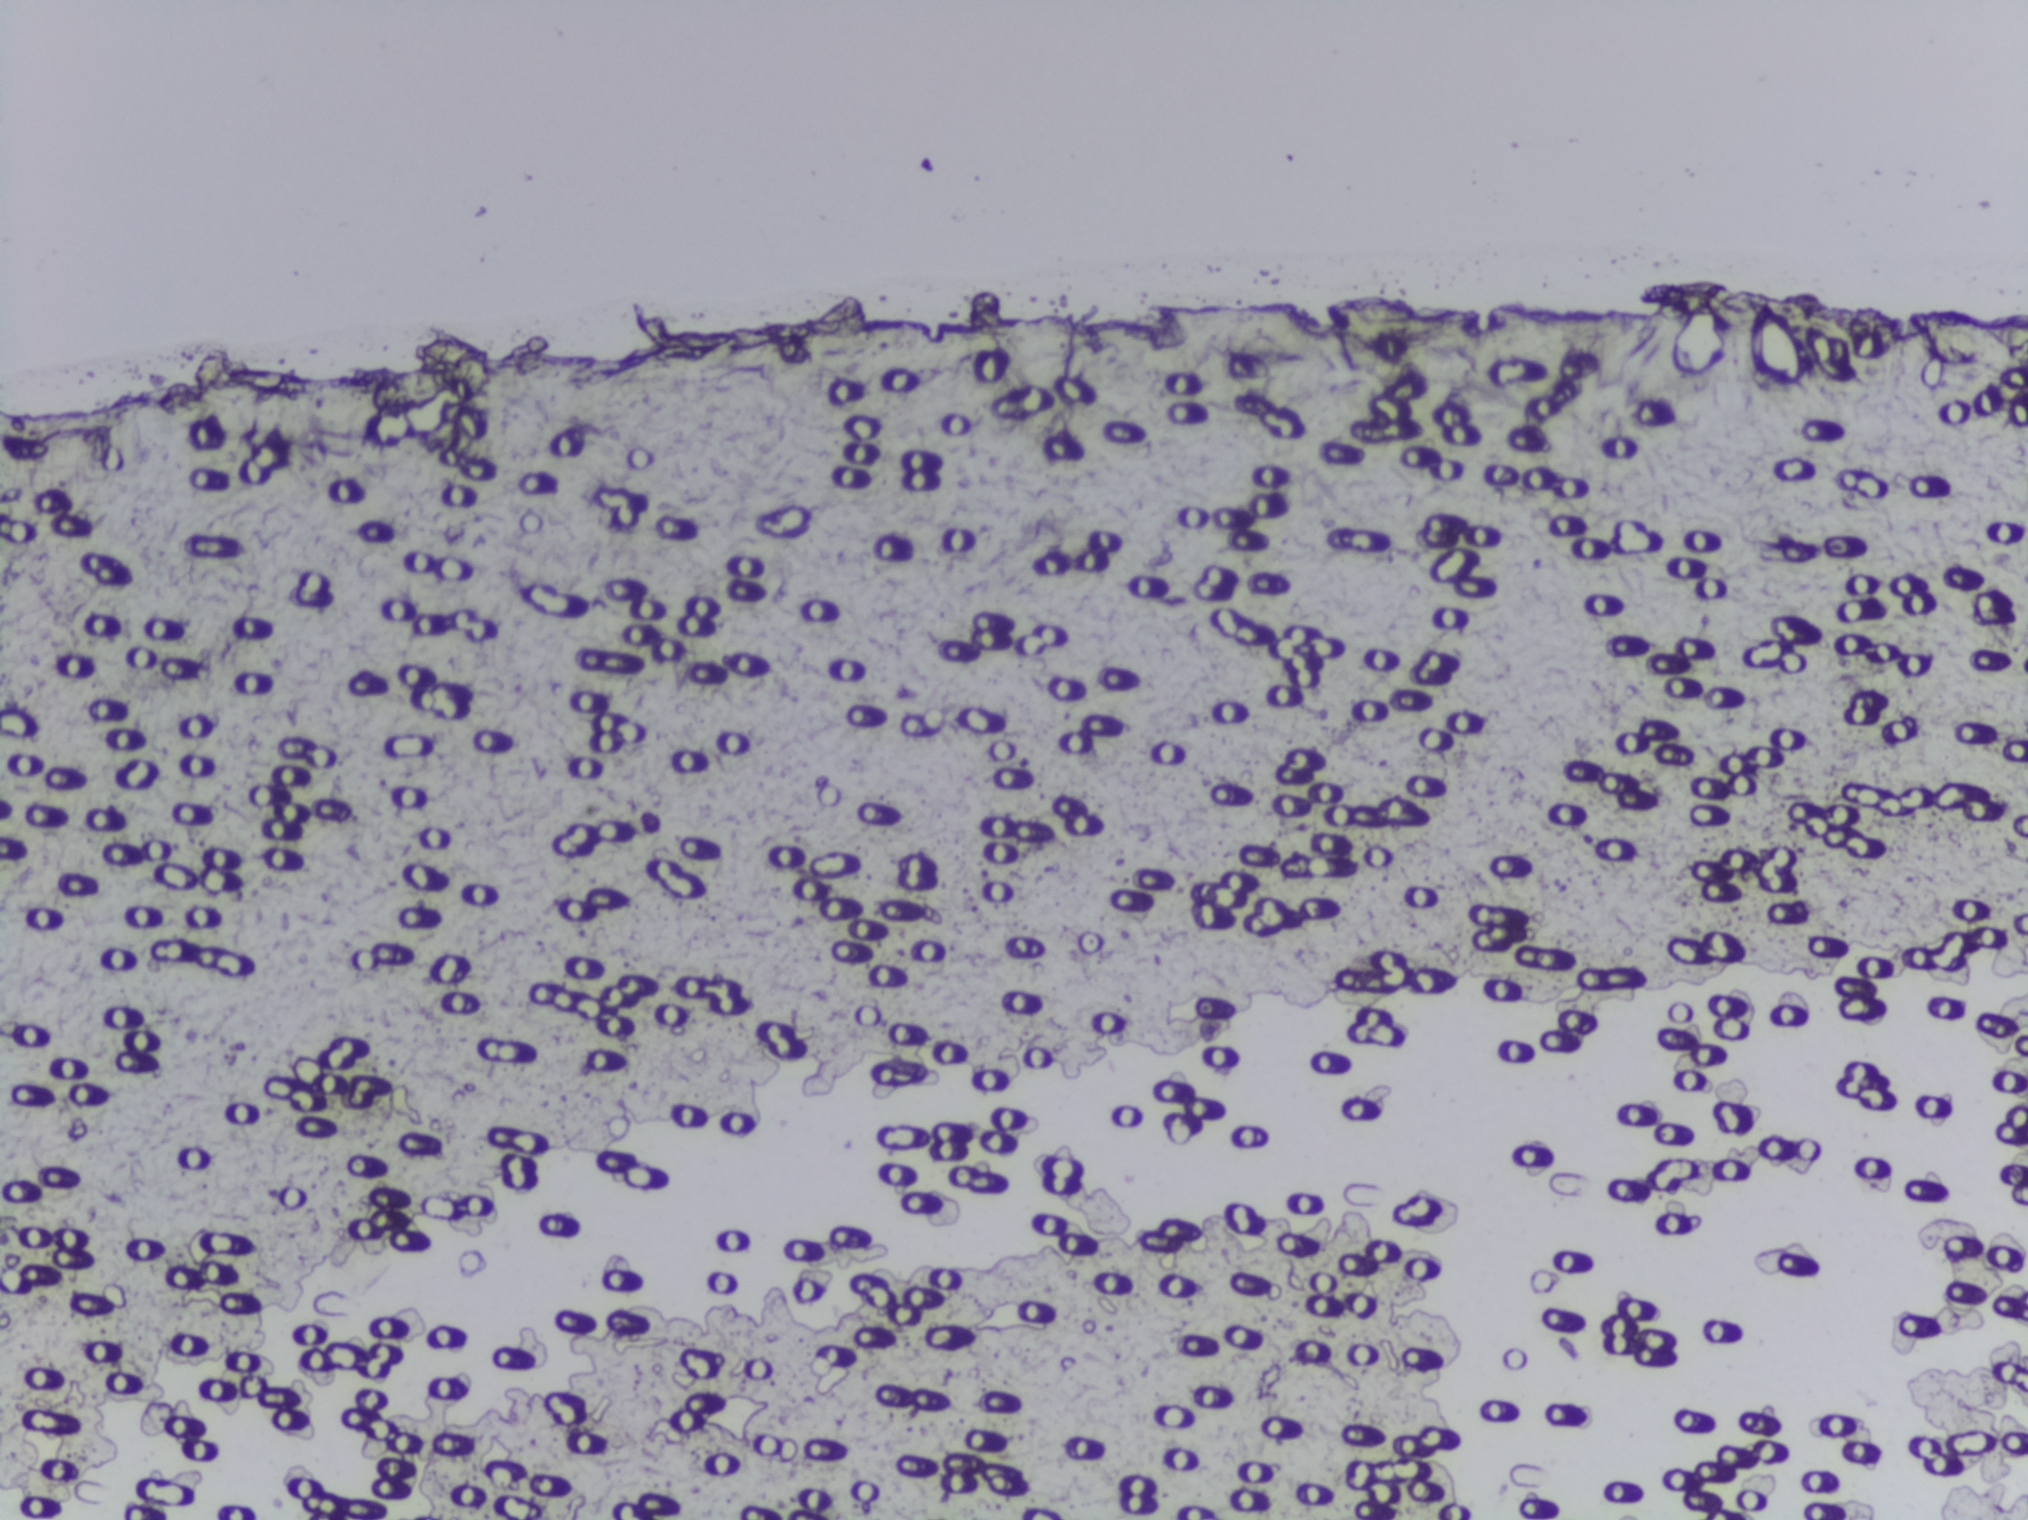
Microscope photograph (4× objective) of a membrane that a urine sample was filtered through. The image covers about 1.5 × 1.1 mm of the membrane.
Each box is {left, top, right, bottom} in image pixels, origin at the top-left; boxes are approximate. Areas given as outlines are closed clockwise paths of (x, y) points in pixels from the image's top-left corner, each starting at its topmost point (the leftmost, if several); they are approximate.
No area of this image was outlined as a Schistosoma egg.